One field of view of a urine filter membrane, 4× objective, 2028 × 1520 pixels.
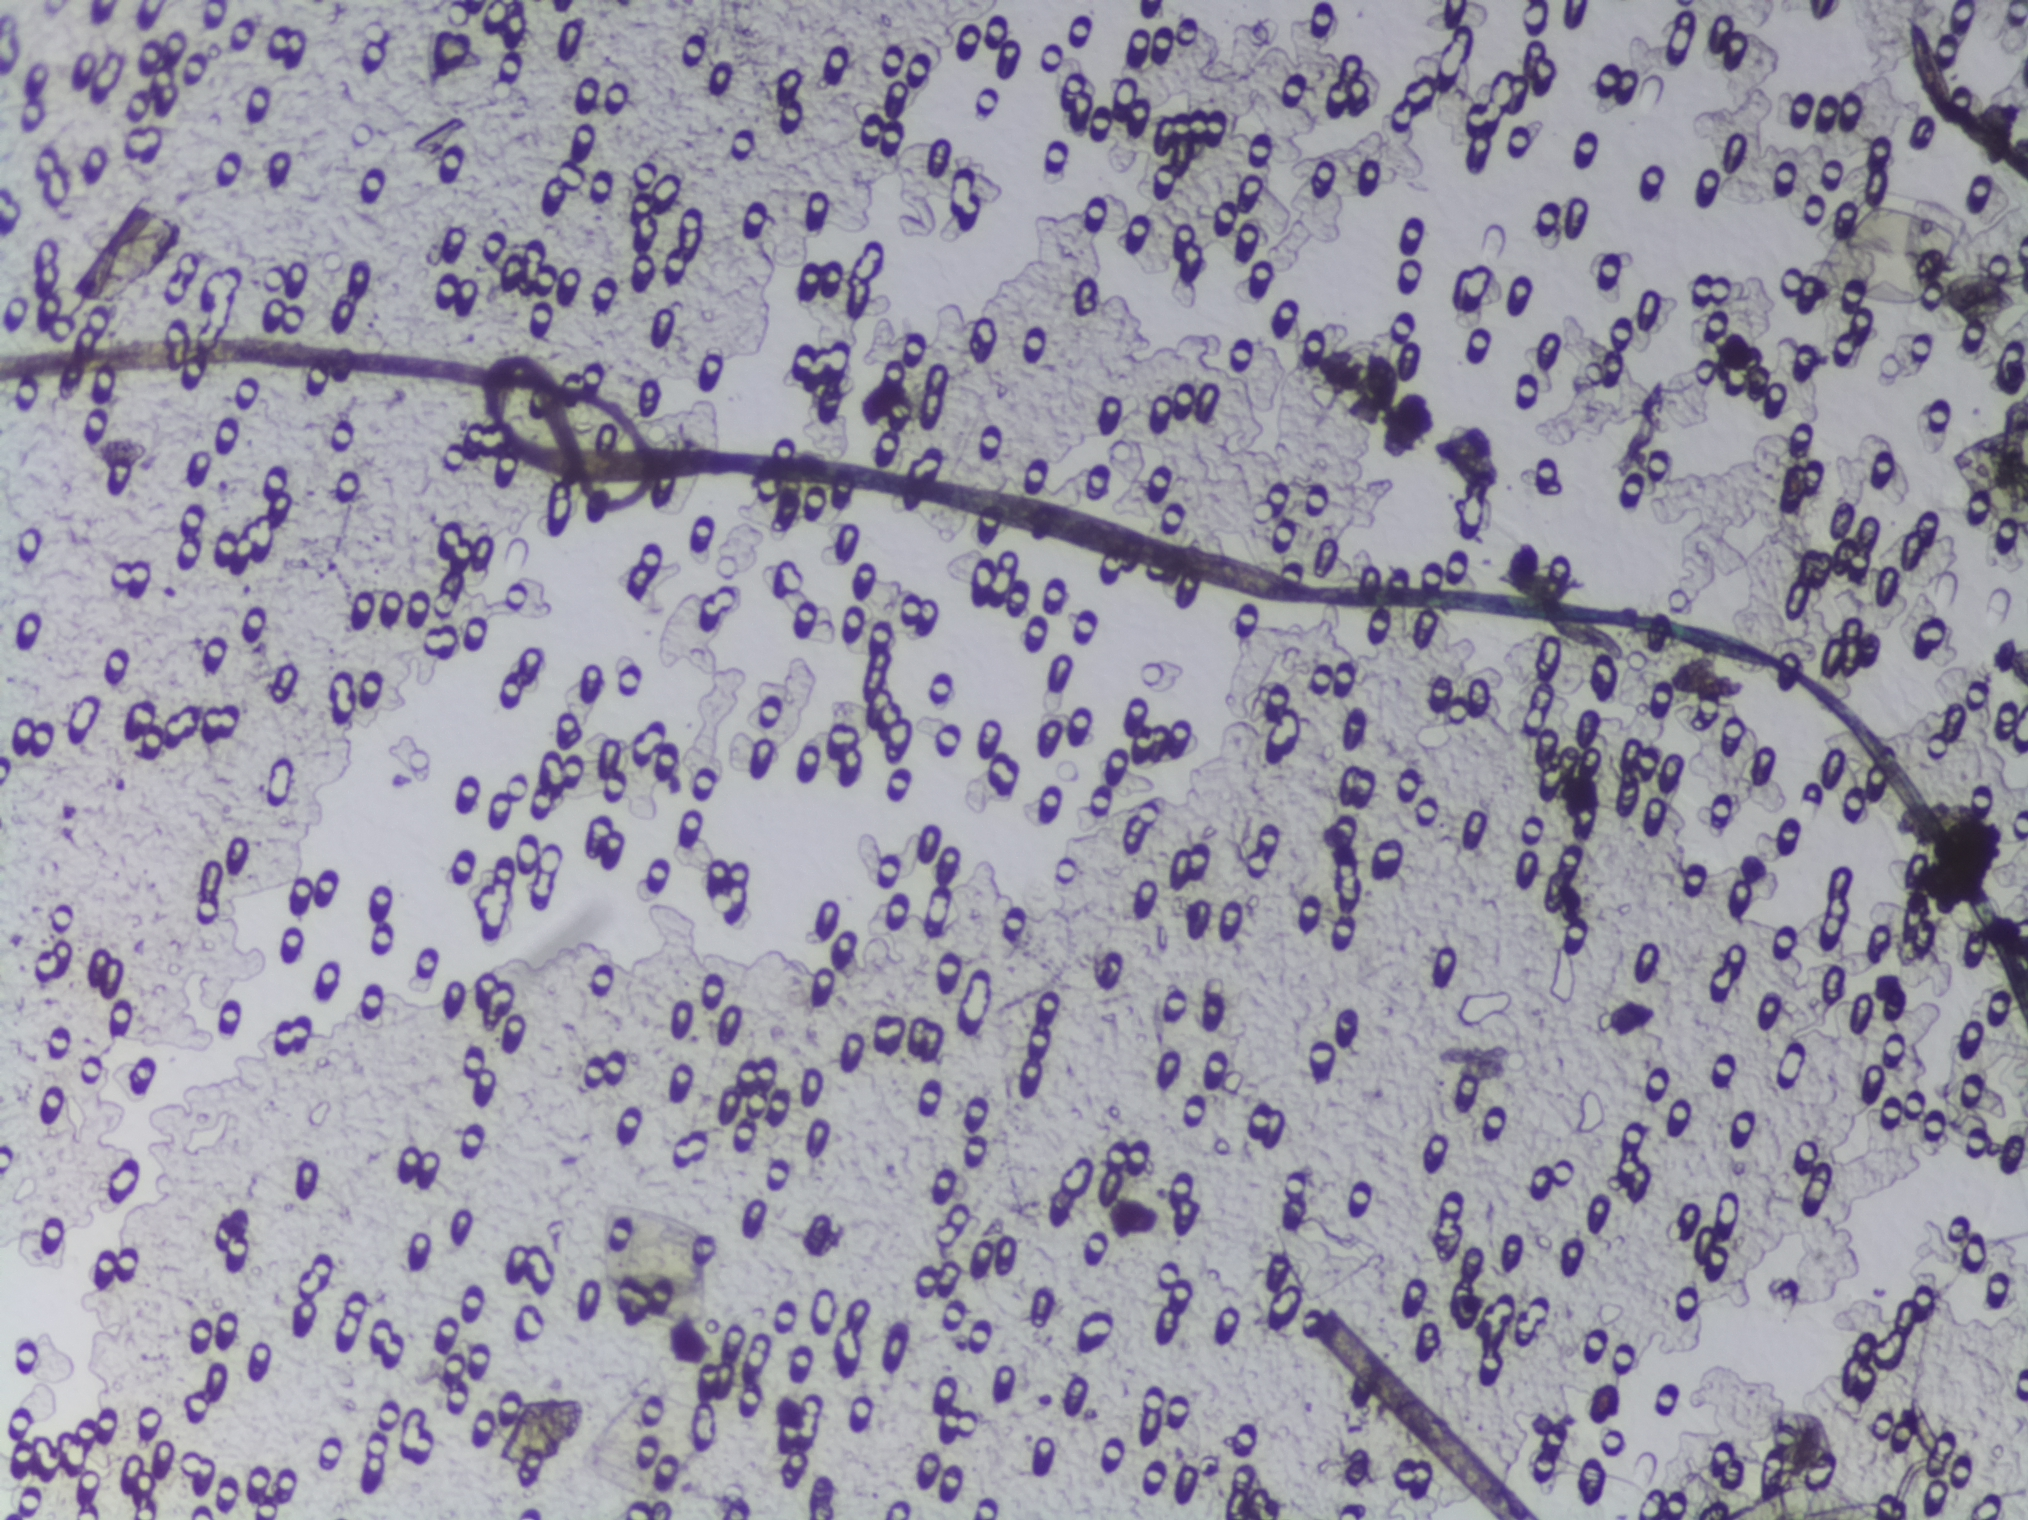
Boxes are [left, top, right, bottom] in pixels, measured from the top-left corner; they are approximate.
Schistosoma eggs: none outlined.